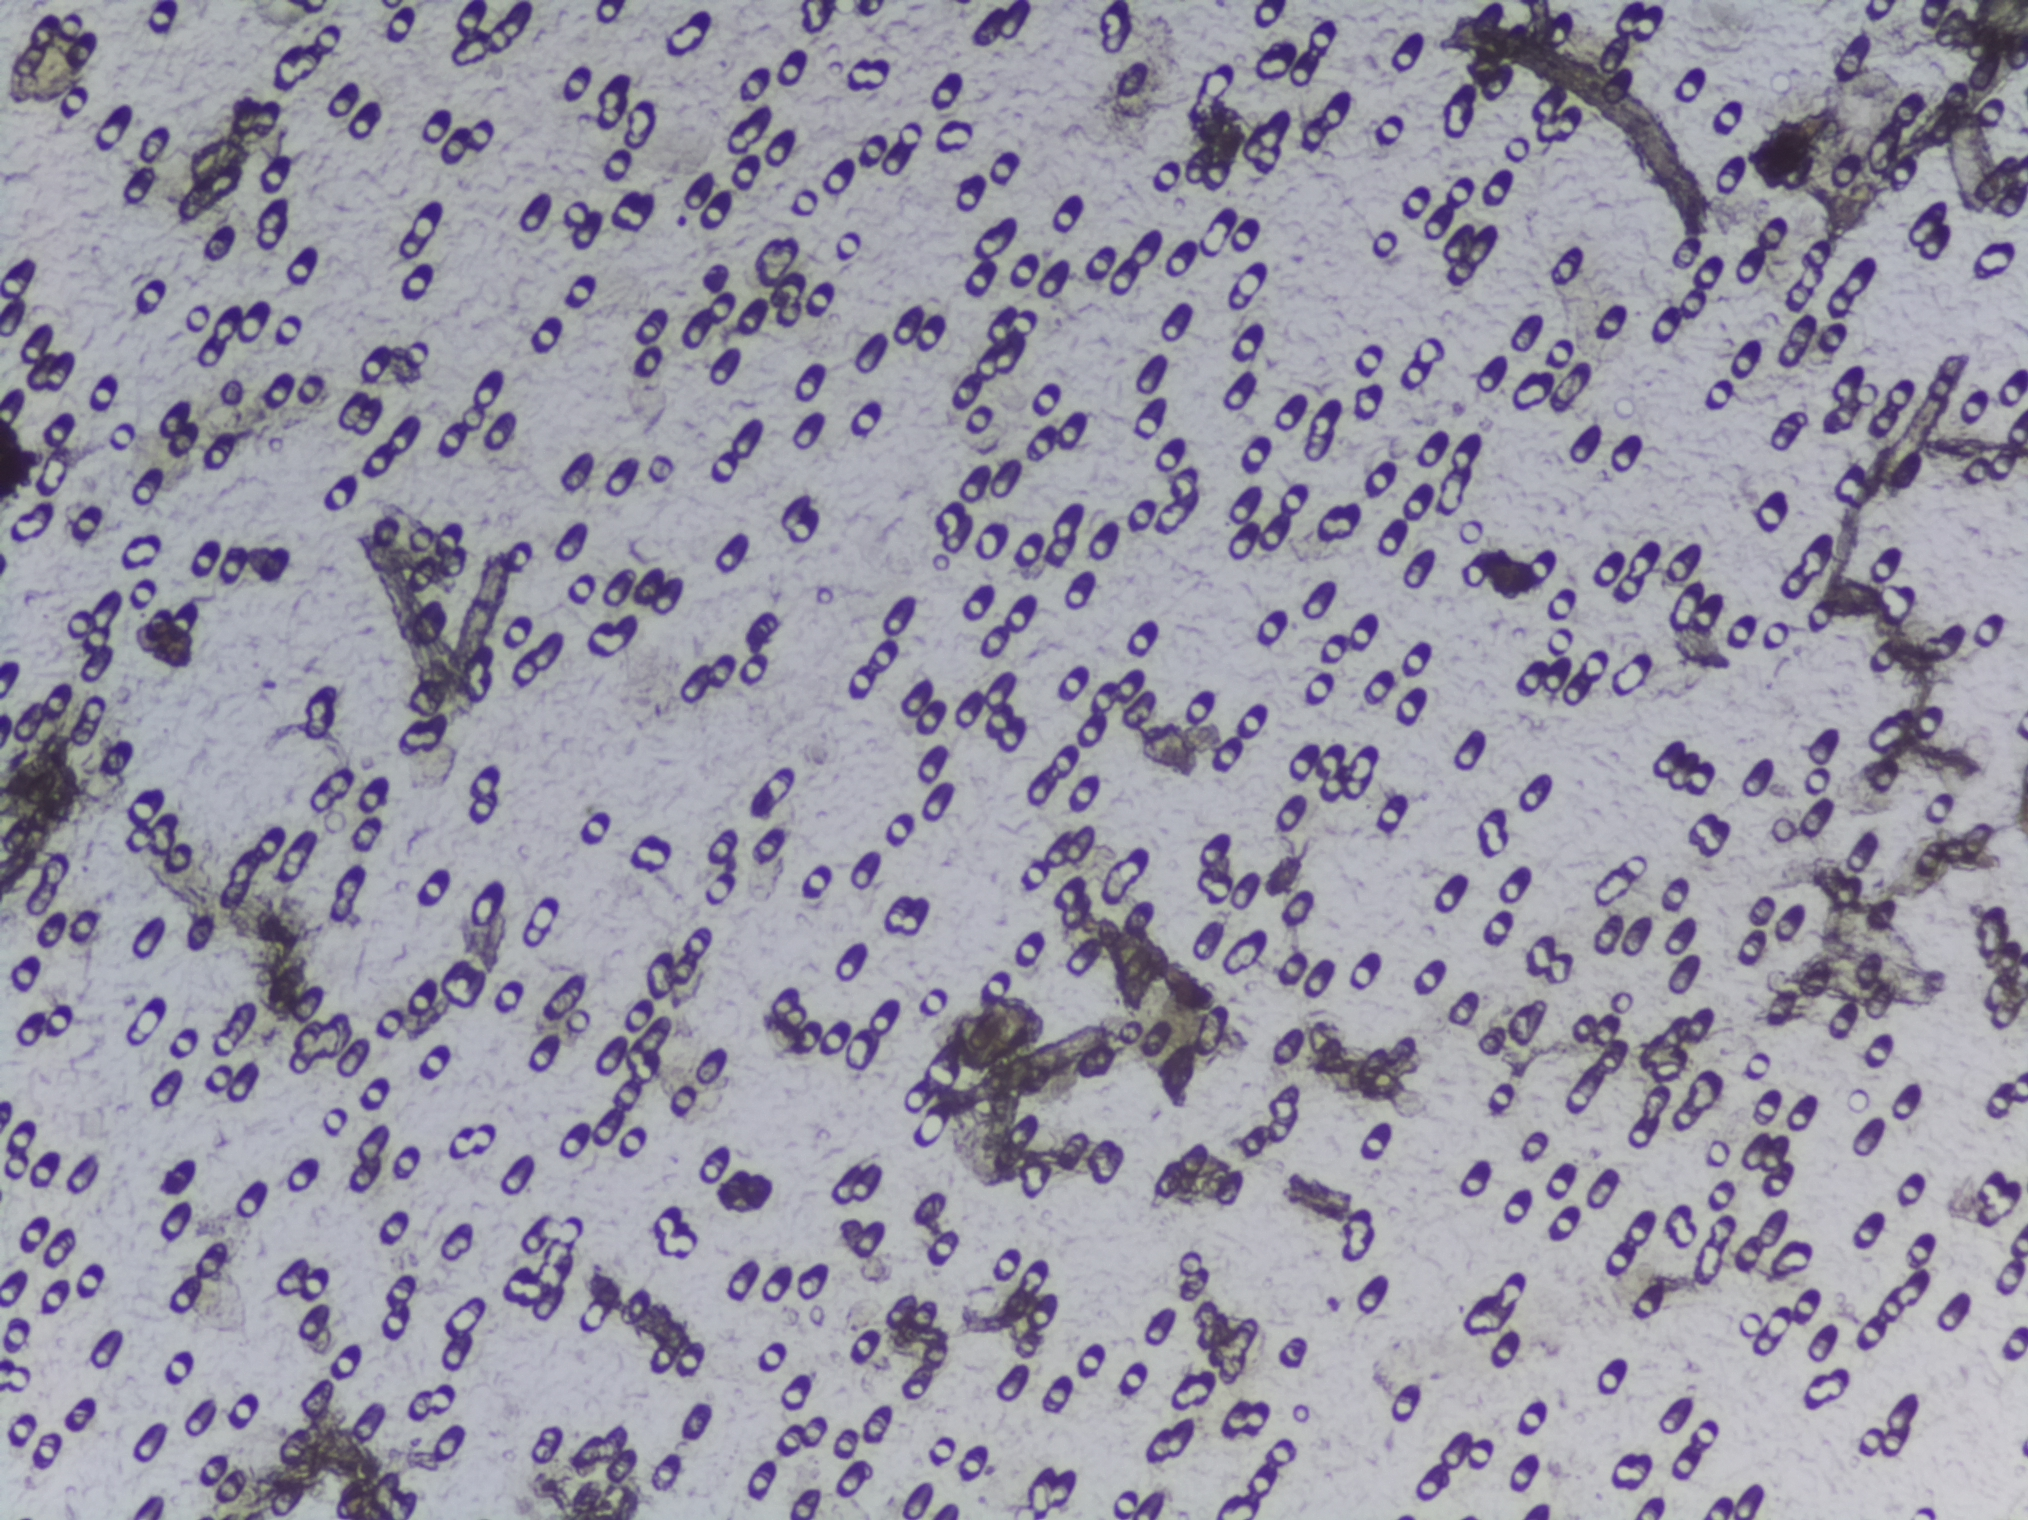
One field of view of a urine filter membrane, 4× objective, 2028 × 1520 pixels.
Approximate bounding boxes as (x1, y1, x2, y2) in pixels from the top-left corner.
The expert annotation marks no Schistosoma egg in this field of view.